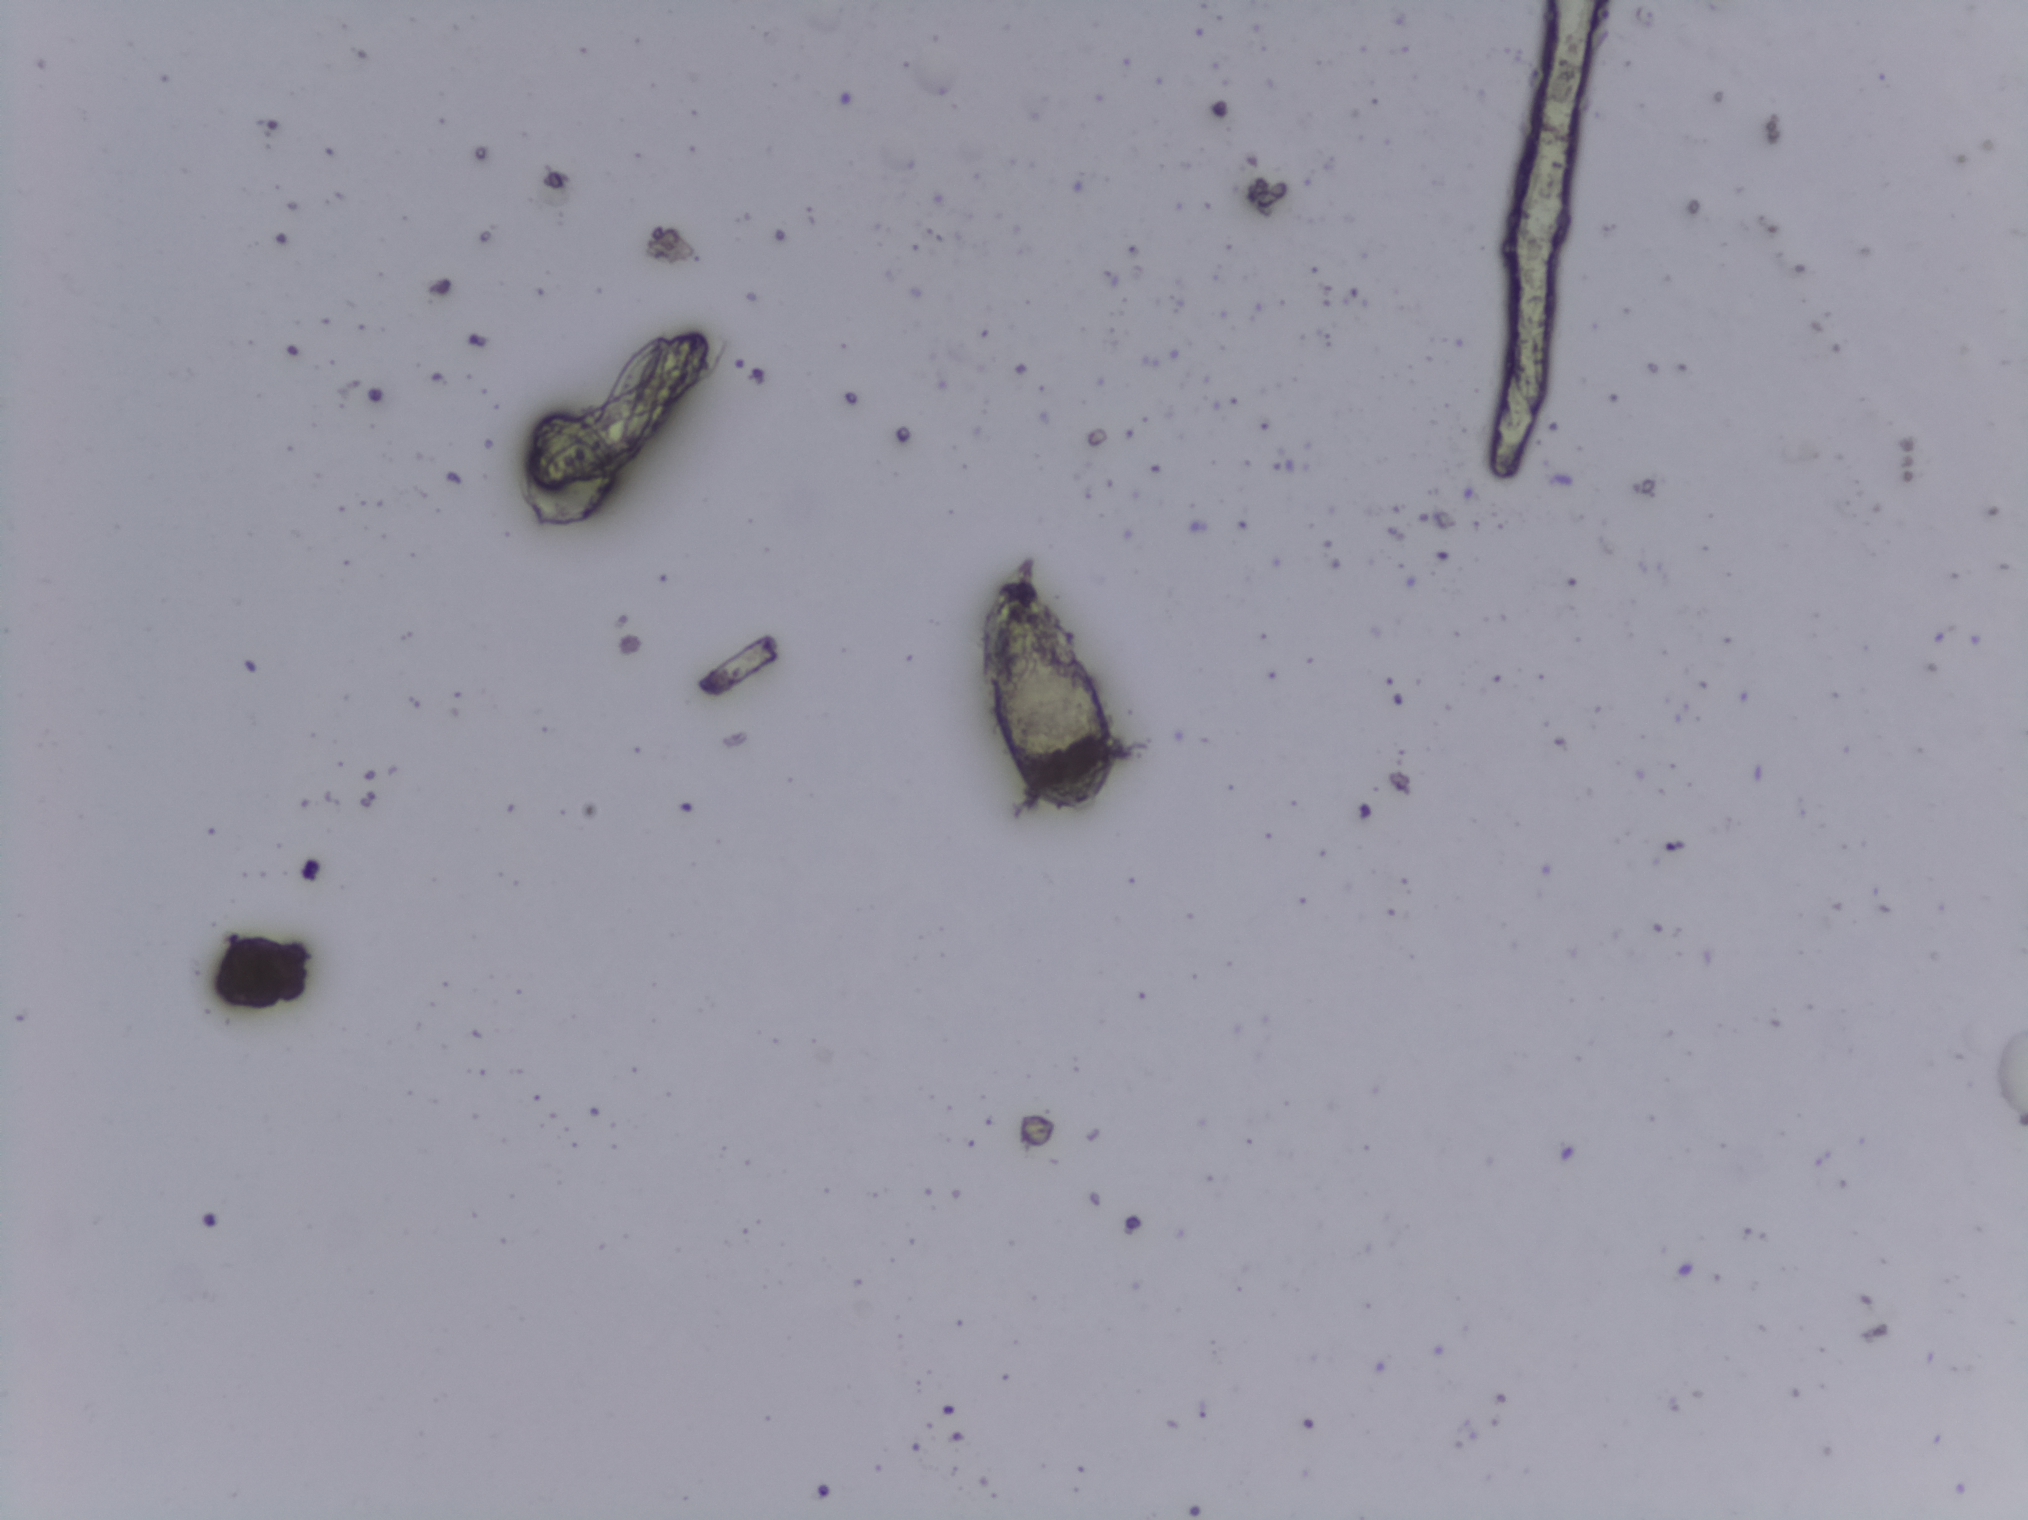
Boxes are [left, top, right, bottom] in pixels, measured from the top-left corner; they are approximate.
Outlined Schistosoma egg areas:
1. [993, 574, 1119, 817]
An outlined area can hold more than one egg.
Urine filtration membrane under a 4× objective, photographed by an automated digital microscope.